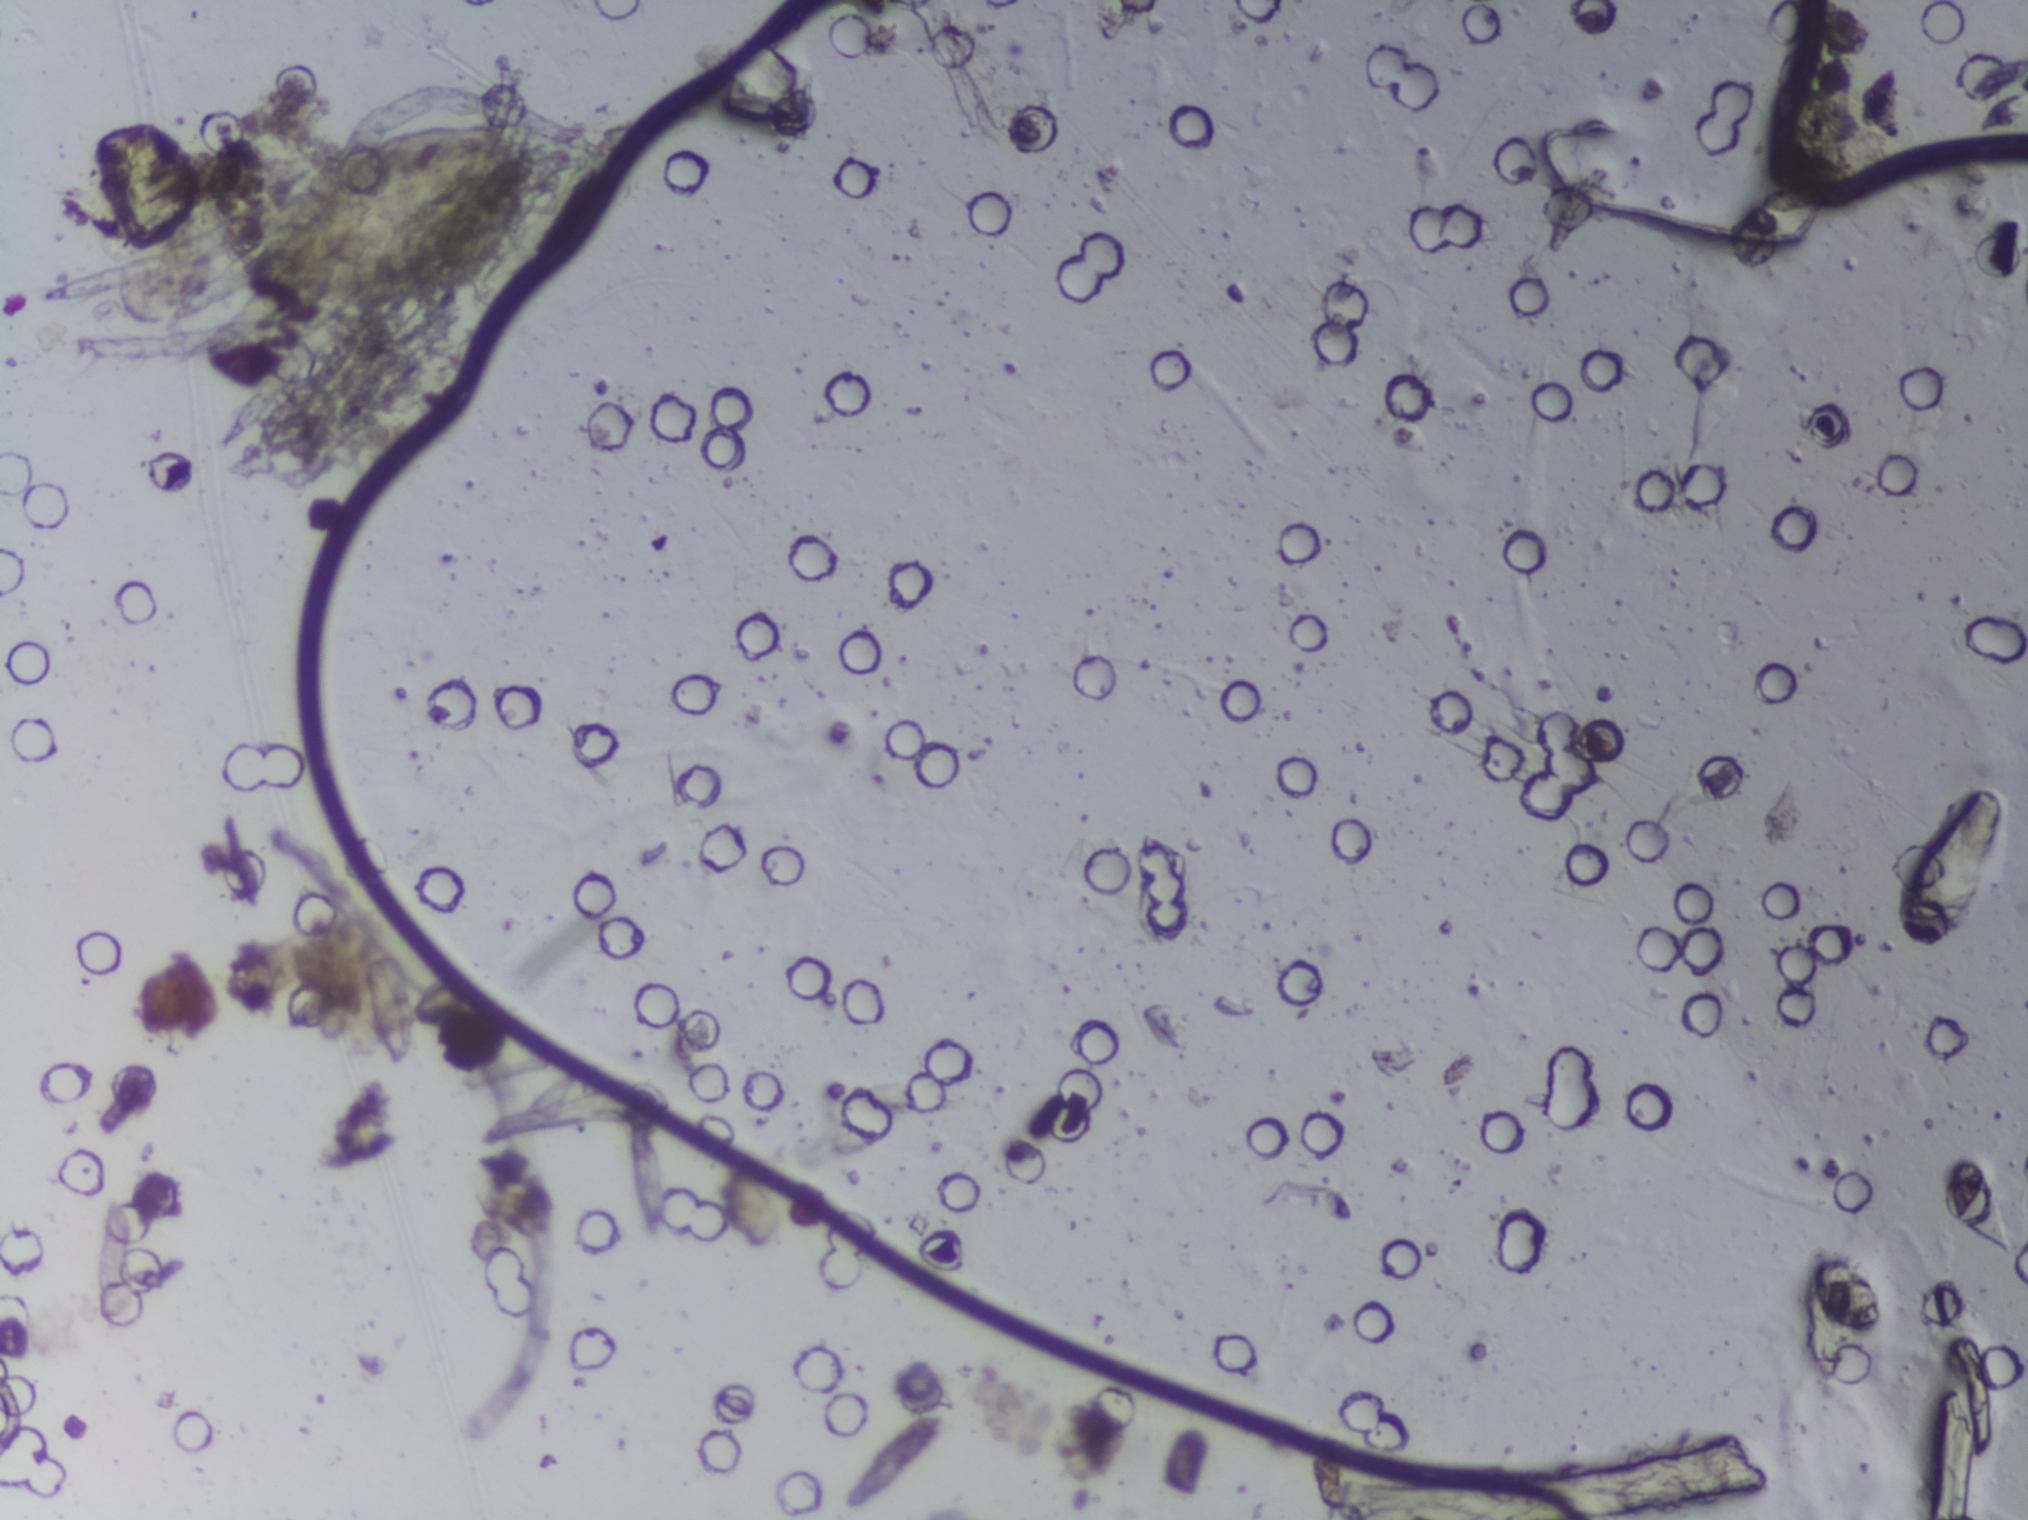
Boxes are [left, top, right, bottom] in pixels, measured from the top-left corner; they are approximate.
Outlined Schistosoma egg areas:
1. [245, 127, 539, 303]
Eggs that touch can end up inside the same outlined area. A marked egg may occasionally be S. mansoni rather than S. haematobium.
Urine filter membrane photographed through a 4× microscope objective. The image covers about 1.5 × 1.1 mm of the membrane.